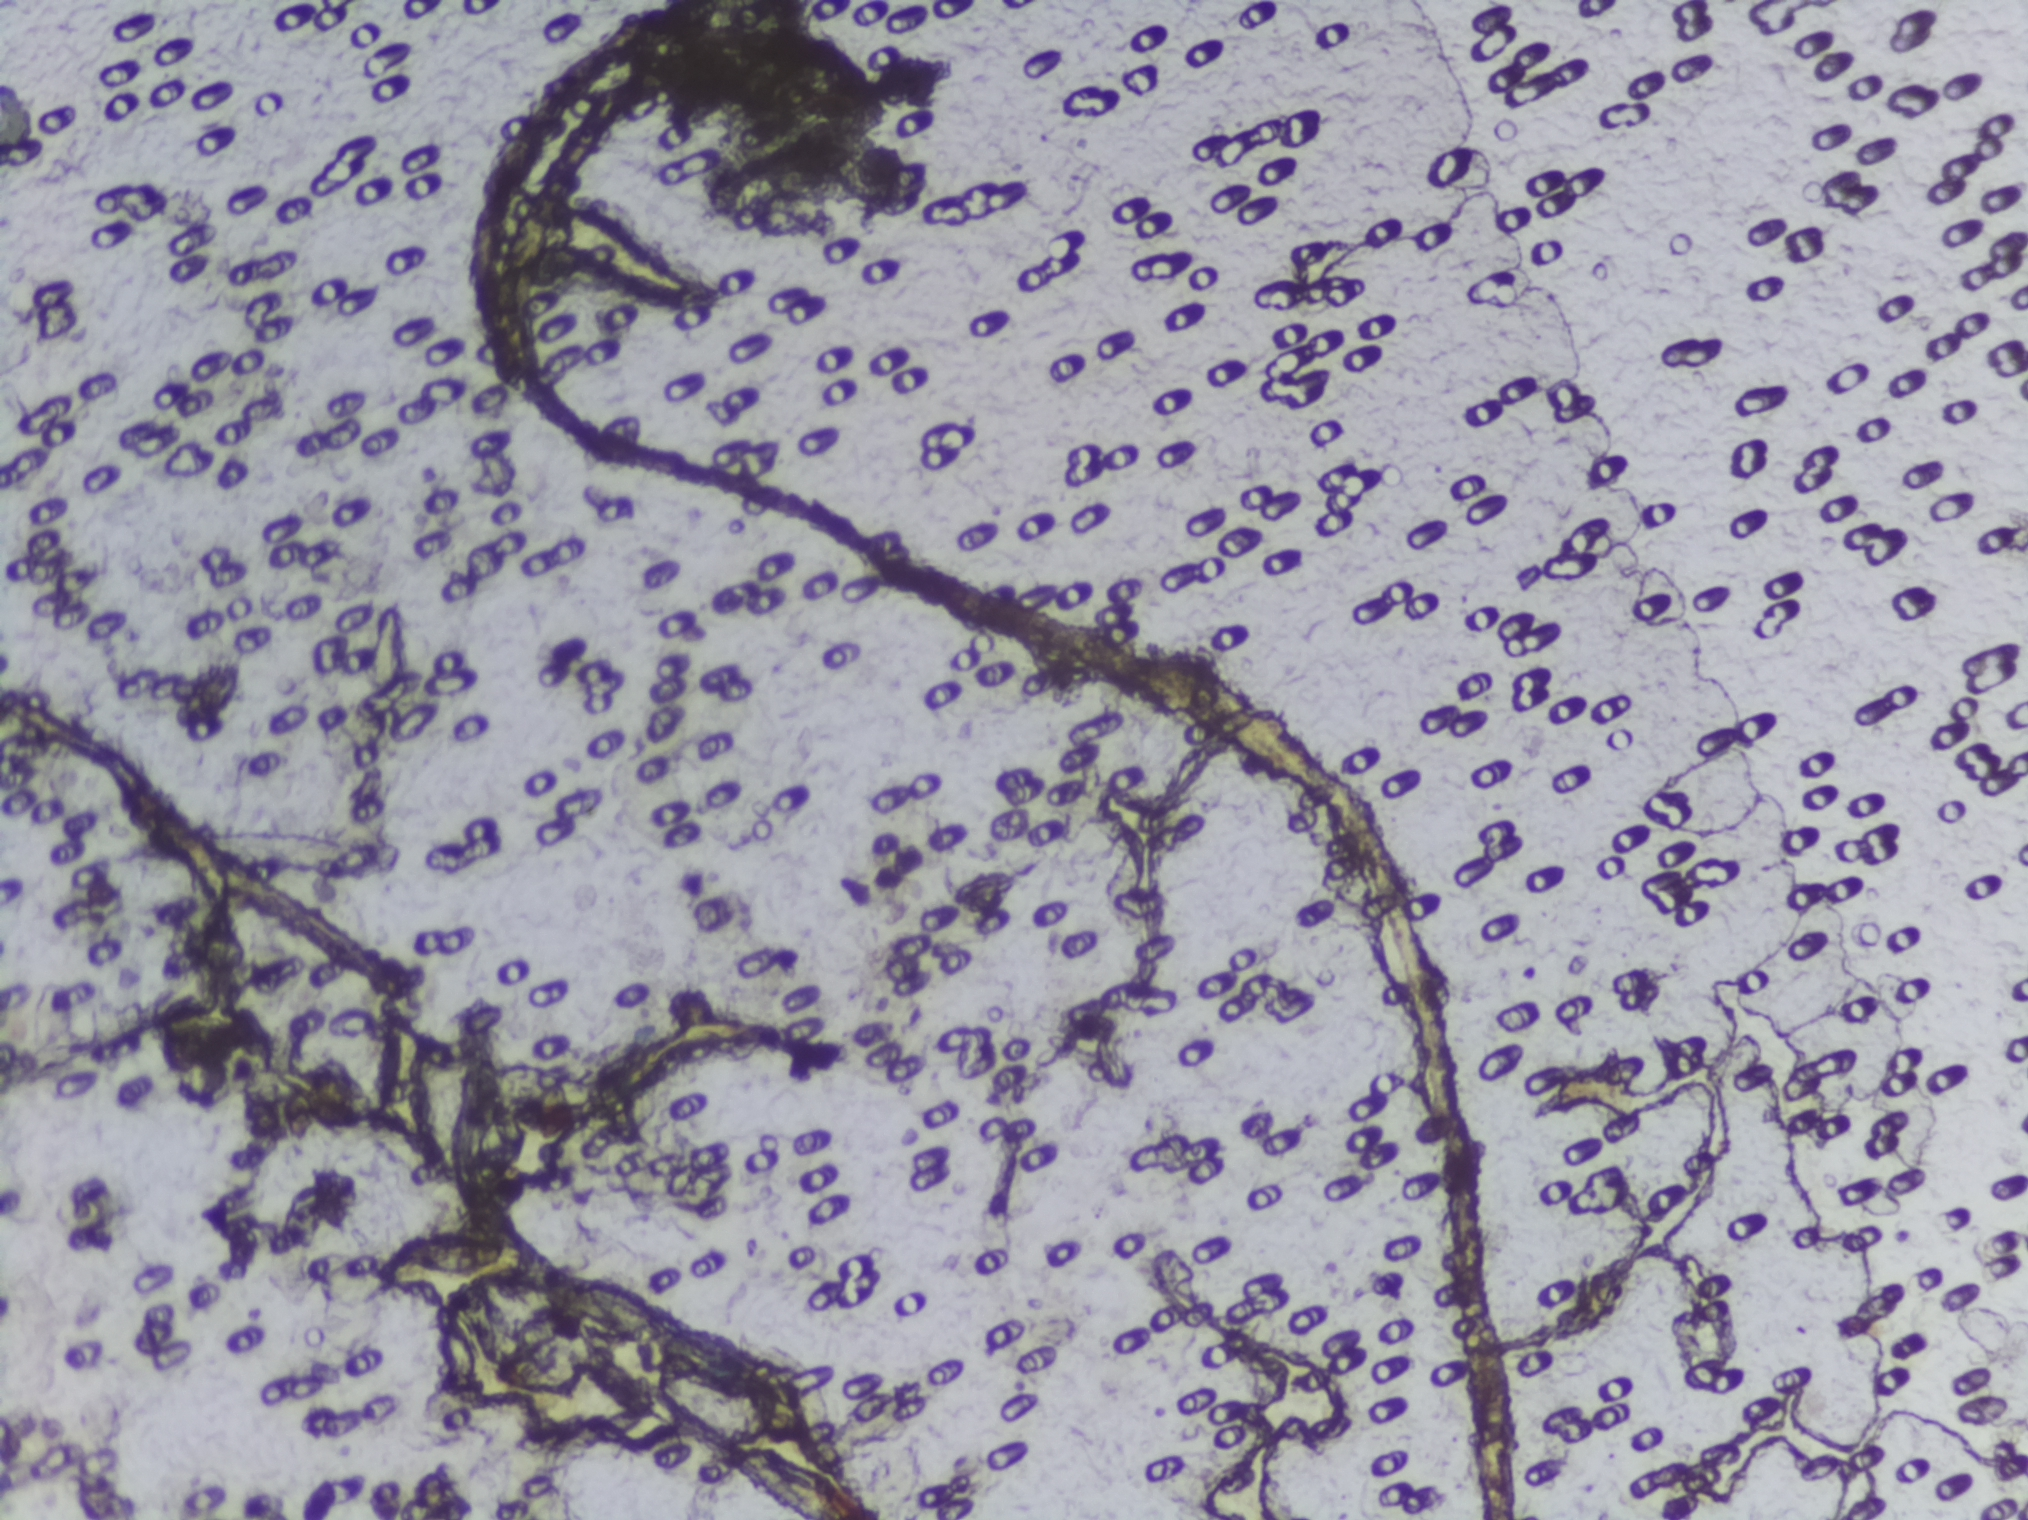
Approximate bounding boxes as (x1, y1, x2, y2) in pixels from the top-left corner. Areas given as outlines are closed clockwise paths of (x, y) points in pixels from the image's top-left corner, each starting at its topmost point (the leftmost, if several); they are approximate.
Schistosoma eggs are outlined in two areas of this image, listed from left to right: outline (436, 1225), (504, 1230), (545, 1276), (622, 1266), (644, 1277), (684, 1326), (760, 1344), (783, 1360), (799, 1424), (750, 1455), (708, 1455), (676, 1438), (658, 1412), (617, 1403), (594, 1384), (582, 1385), (579, 1406), (561, 1409), (482, 1375), (433, 1320), (415, 1310), (381, 1308), (361, 1284), (363, 1254) (a cluster of eggs) and box (440, 1025, 610, 1217). An outlined area can hold more than one egg.
Urine filter membrane photographed through a 4× microscope objective.